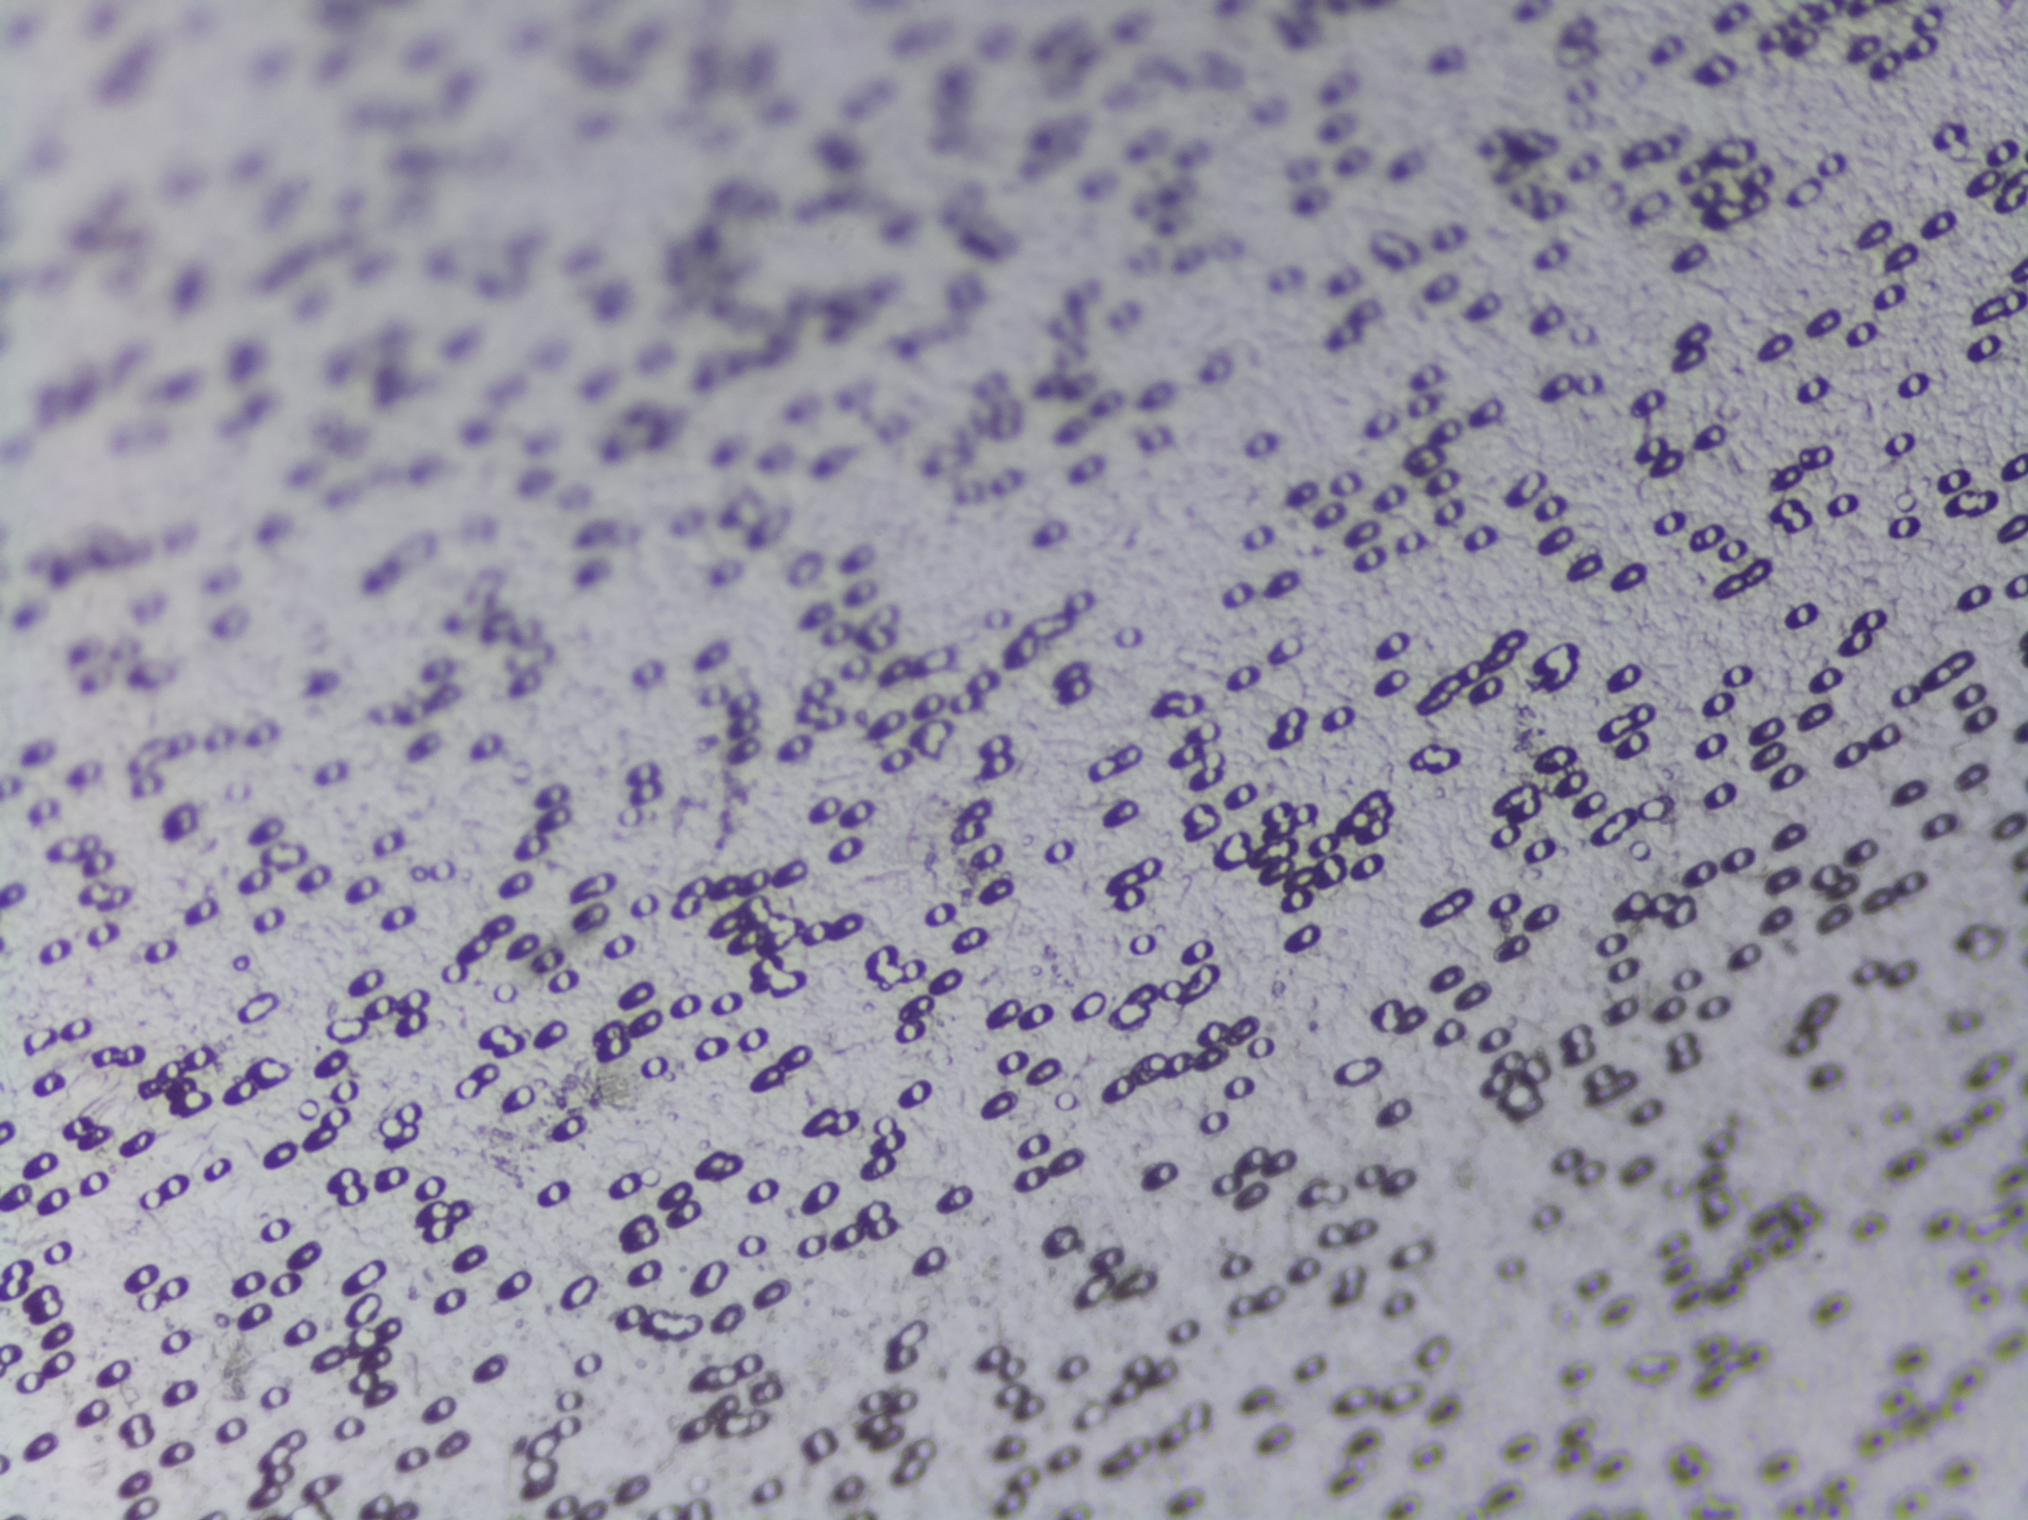
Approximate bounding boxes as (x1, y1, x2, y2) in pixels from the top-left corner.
Schistosoma eggs: none outlined.
Microscope photograph (4× objective) of a membrane that a urine sample was filtered through.